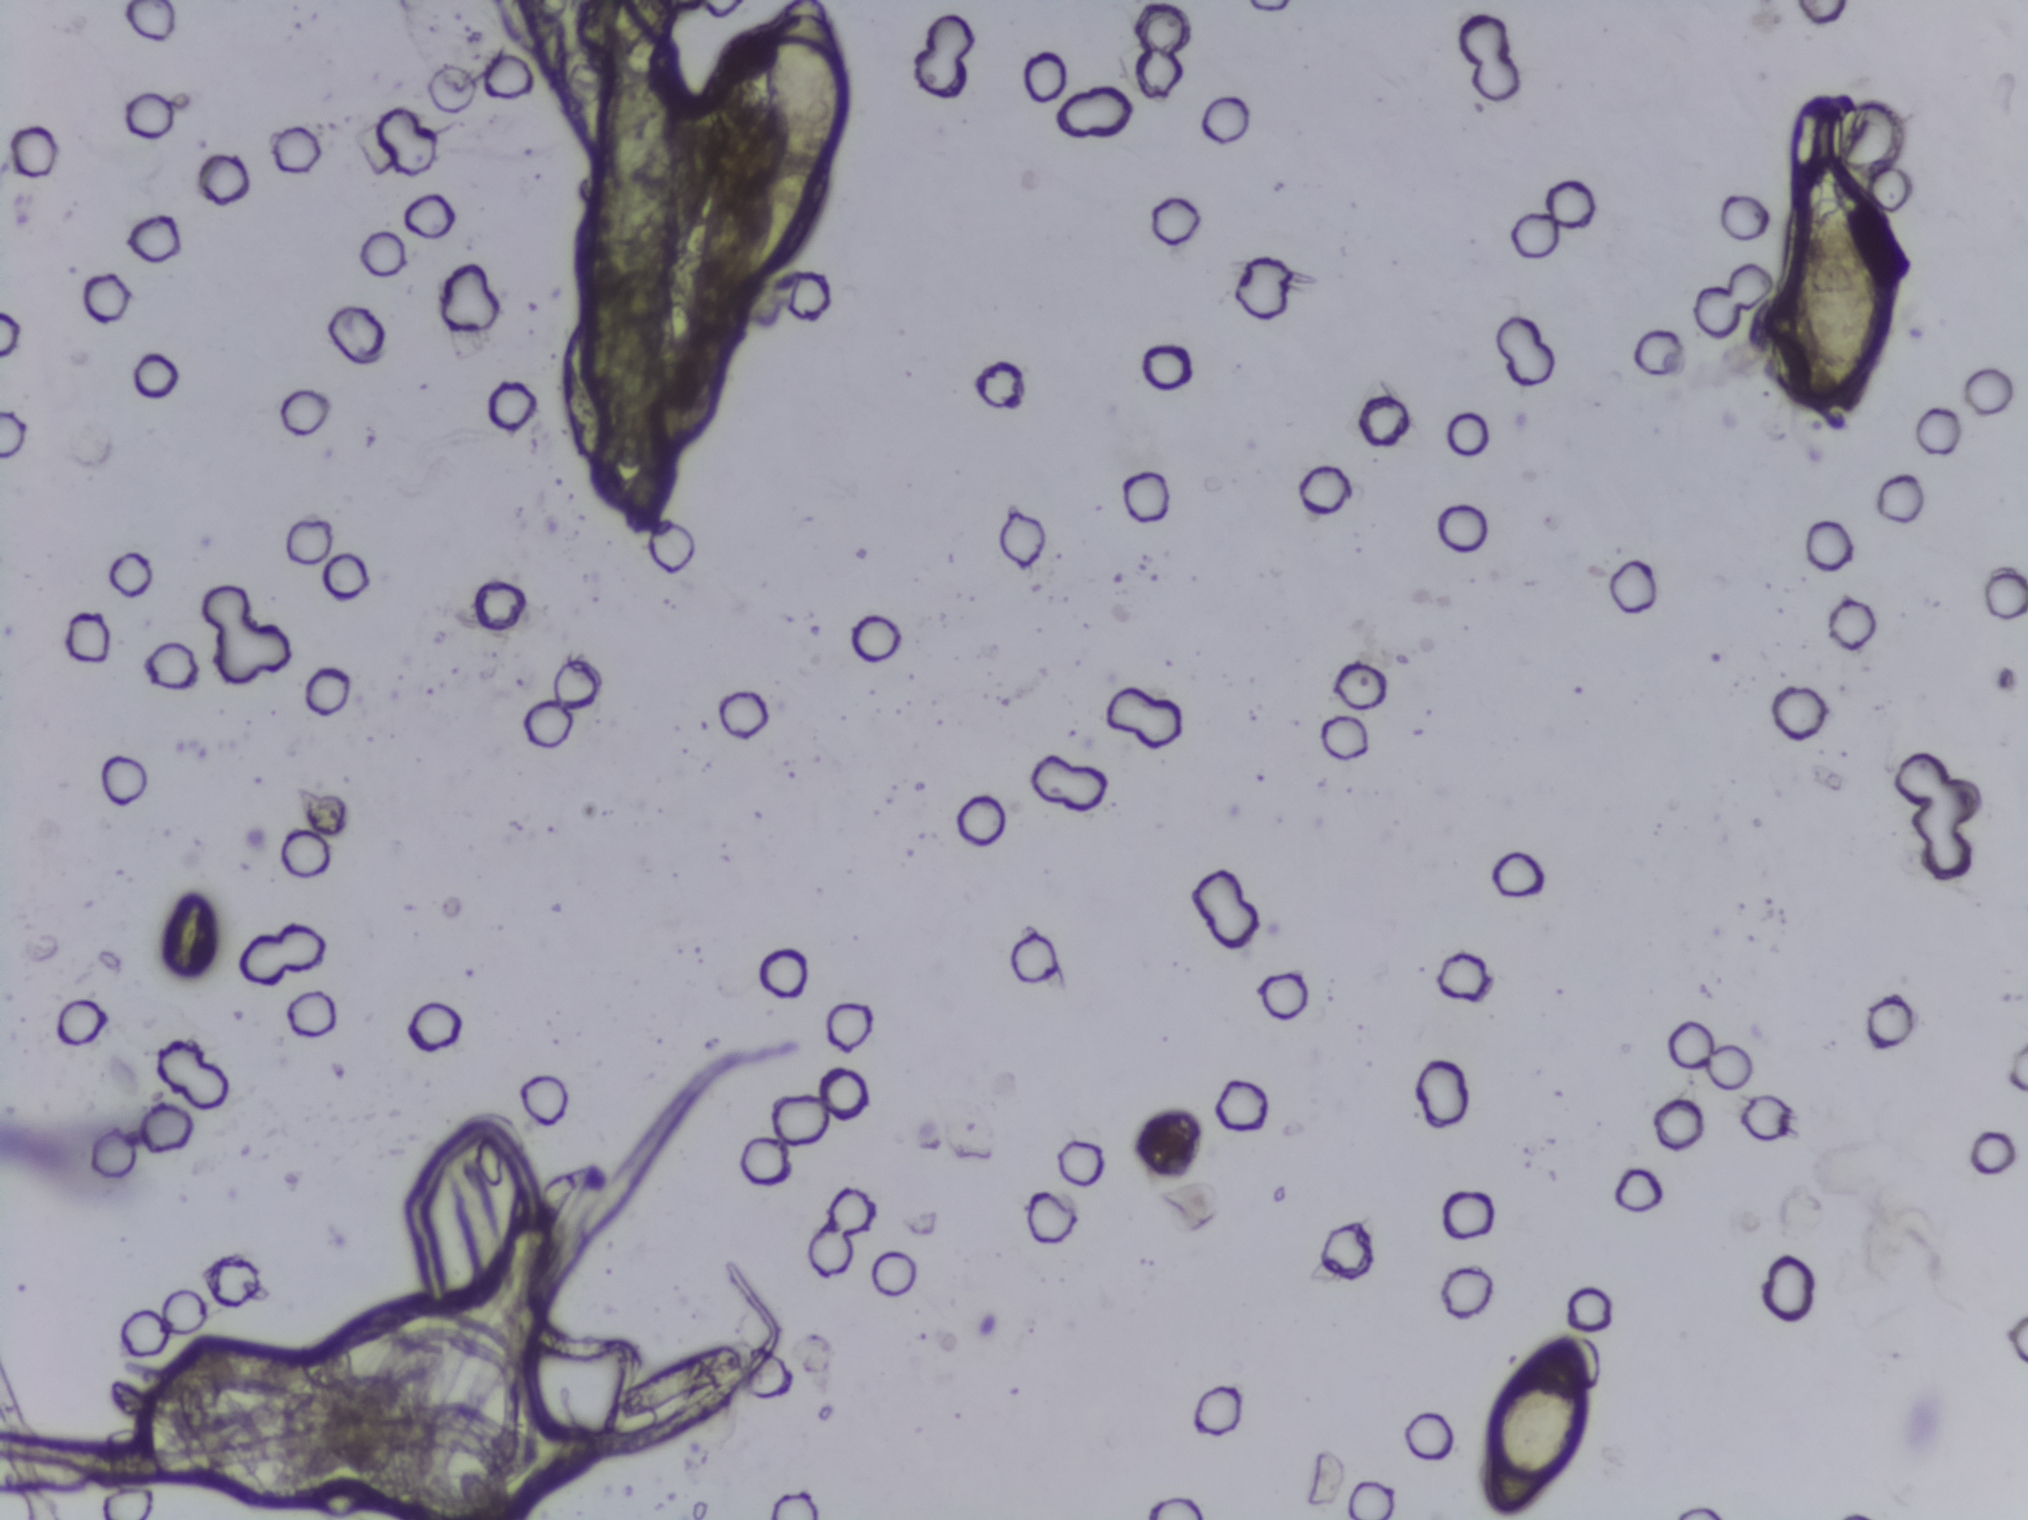
Photomicrograph of a urine filtration membrane, 4× objective. Field of view: about 1.5 mm wide and 1.1 mm high.
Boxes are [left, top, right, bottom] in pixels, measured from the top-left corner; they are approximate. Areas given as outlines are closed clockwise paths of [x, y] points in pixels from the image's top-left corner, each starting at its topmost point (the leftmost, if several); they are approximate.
The expert annotation outlines Schistosoma eggs in three areas, left to right: outline [782, 0], [820, 0], [838, 31], [854, 72], [848, 129], [822, 179], [819, 217], [785, 264], [737, 294], [695, 302], [681, 291], [672, 266], [682, 234], [700, 208], [703, 217], [731, 189], [780, 167], [755, 93], [759, 48] (reaching the top edge of the frame); box [1479, 1331, 1592, 1518]; box [1790, 198, 1887, 415]. The marked pixels themselves, not the boxes and the outline around them, cover about 1.8% of the image. An outlined area can hold more than one egg.